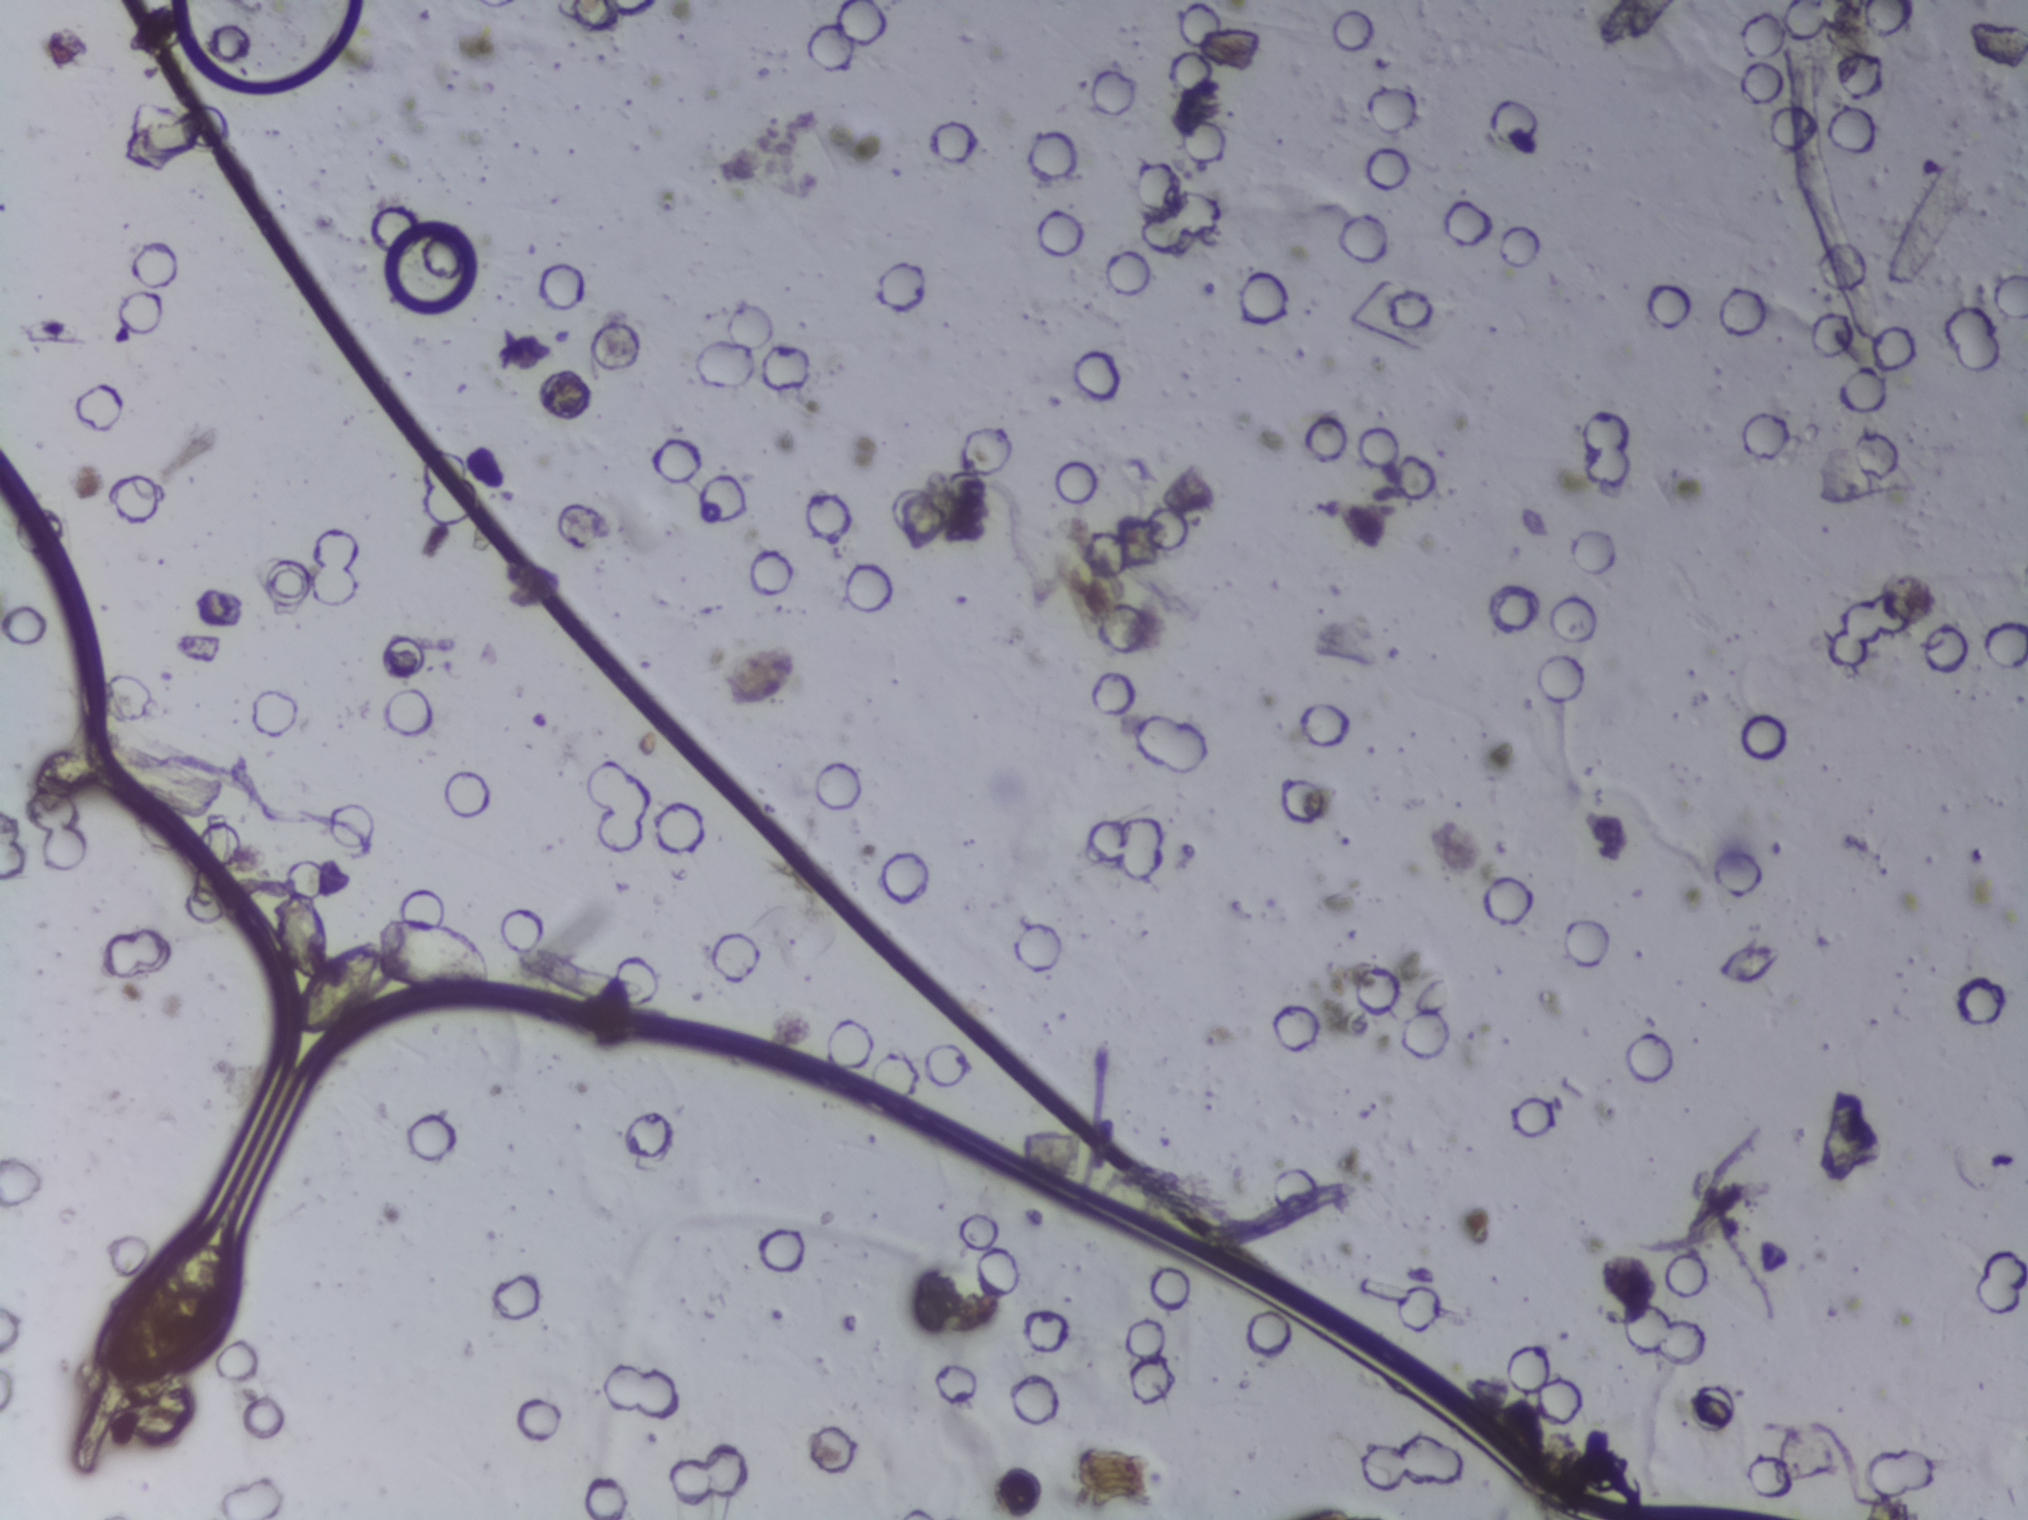
Photograph from an automated digital microscope: urine filter membrane, 4× objective.
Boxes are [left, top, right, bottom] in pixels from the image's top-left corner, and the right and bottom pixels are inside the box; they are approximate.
{"schistosoma_egg_areas_xyxy_px": [[97, 1235, 238, 1385], [276, 889, 383, 1034]]}
Eggs that touch can end up inside the same outlined area.